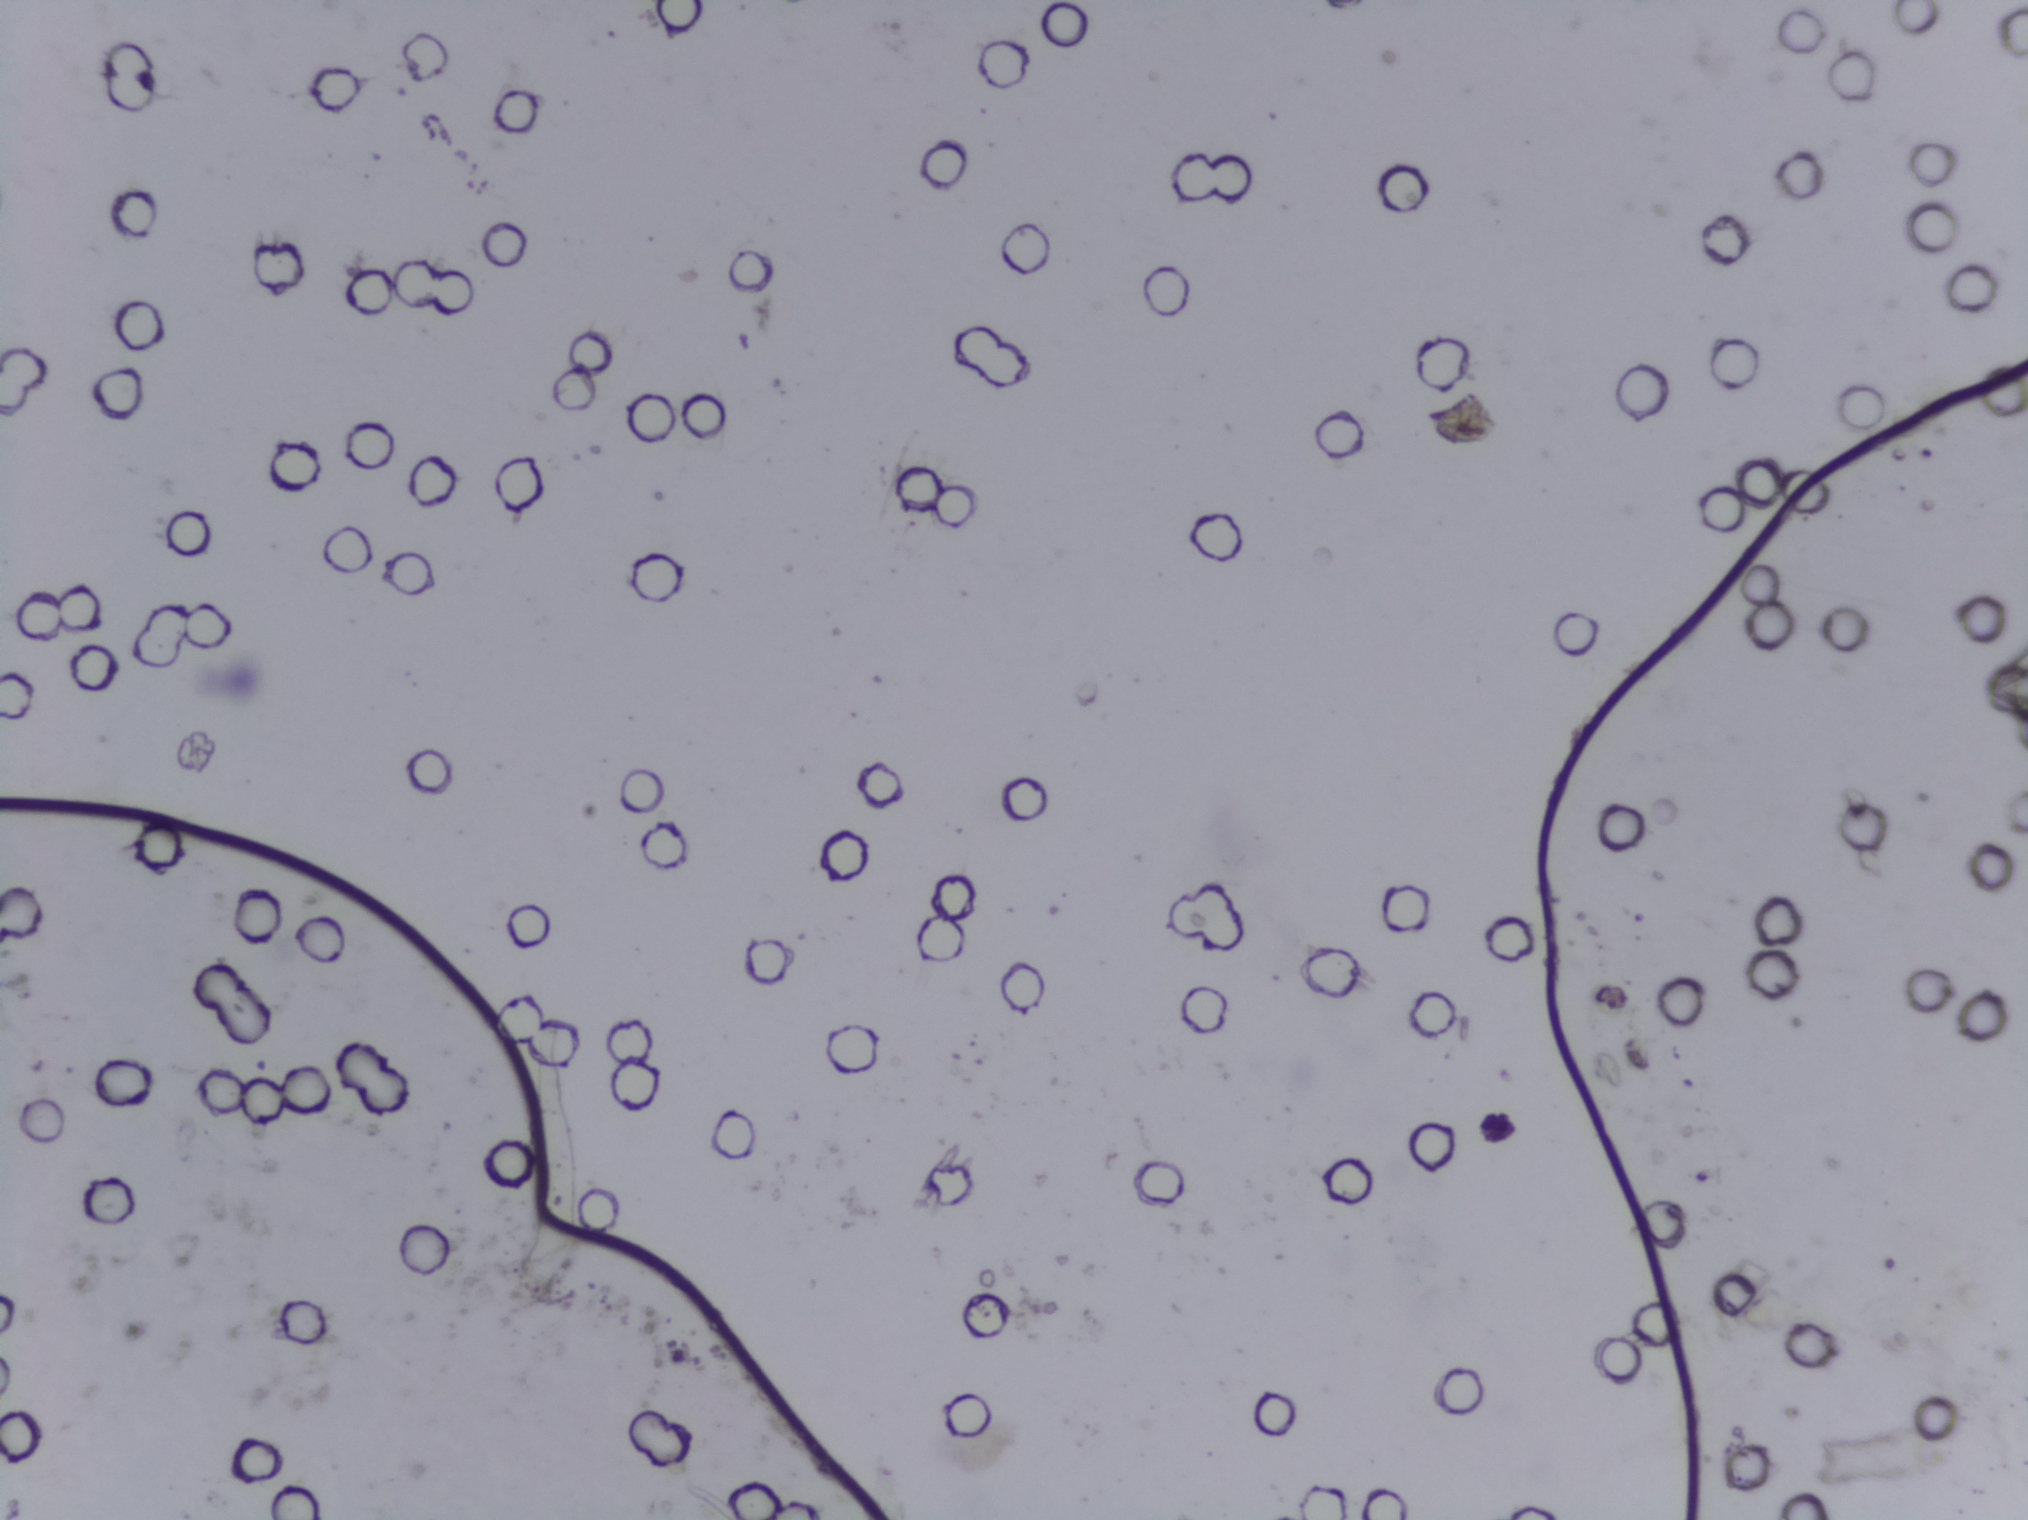
Urine filter membrane photographed through a 4× microscope objective.
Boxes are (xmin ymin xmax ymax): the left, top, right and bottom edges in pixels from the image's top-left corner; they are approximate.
No Schistosoma egg is outlined in this image's expert annotation.